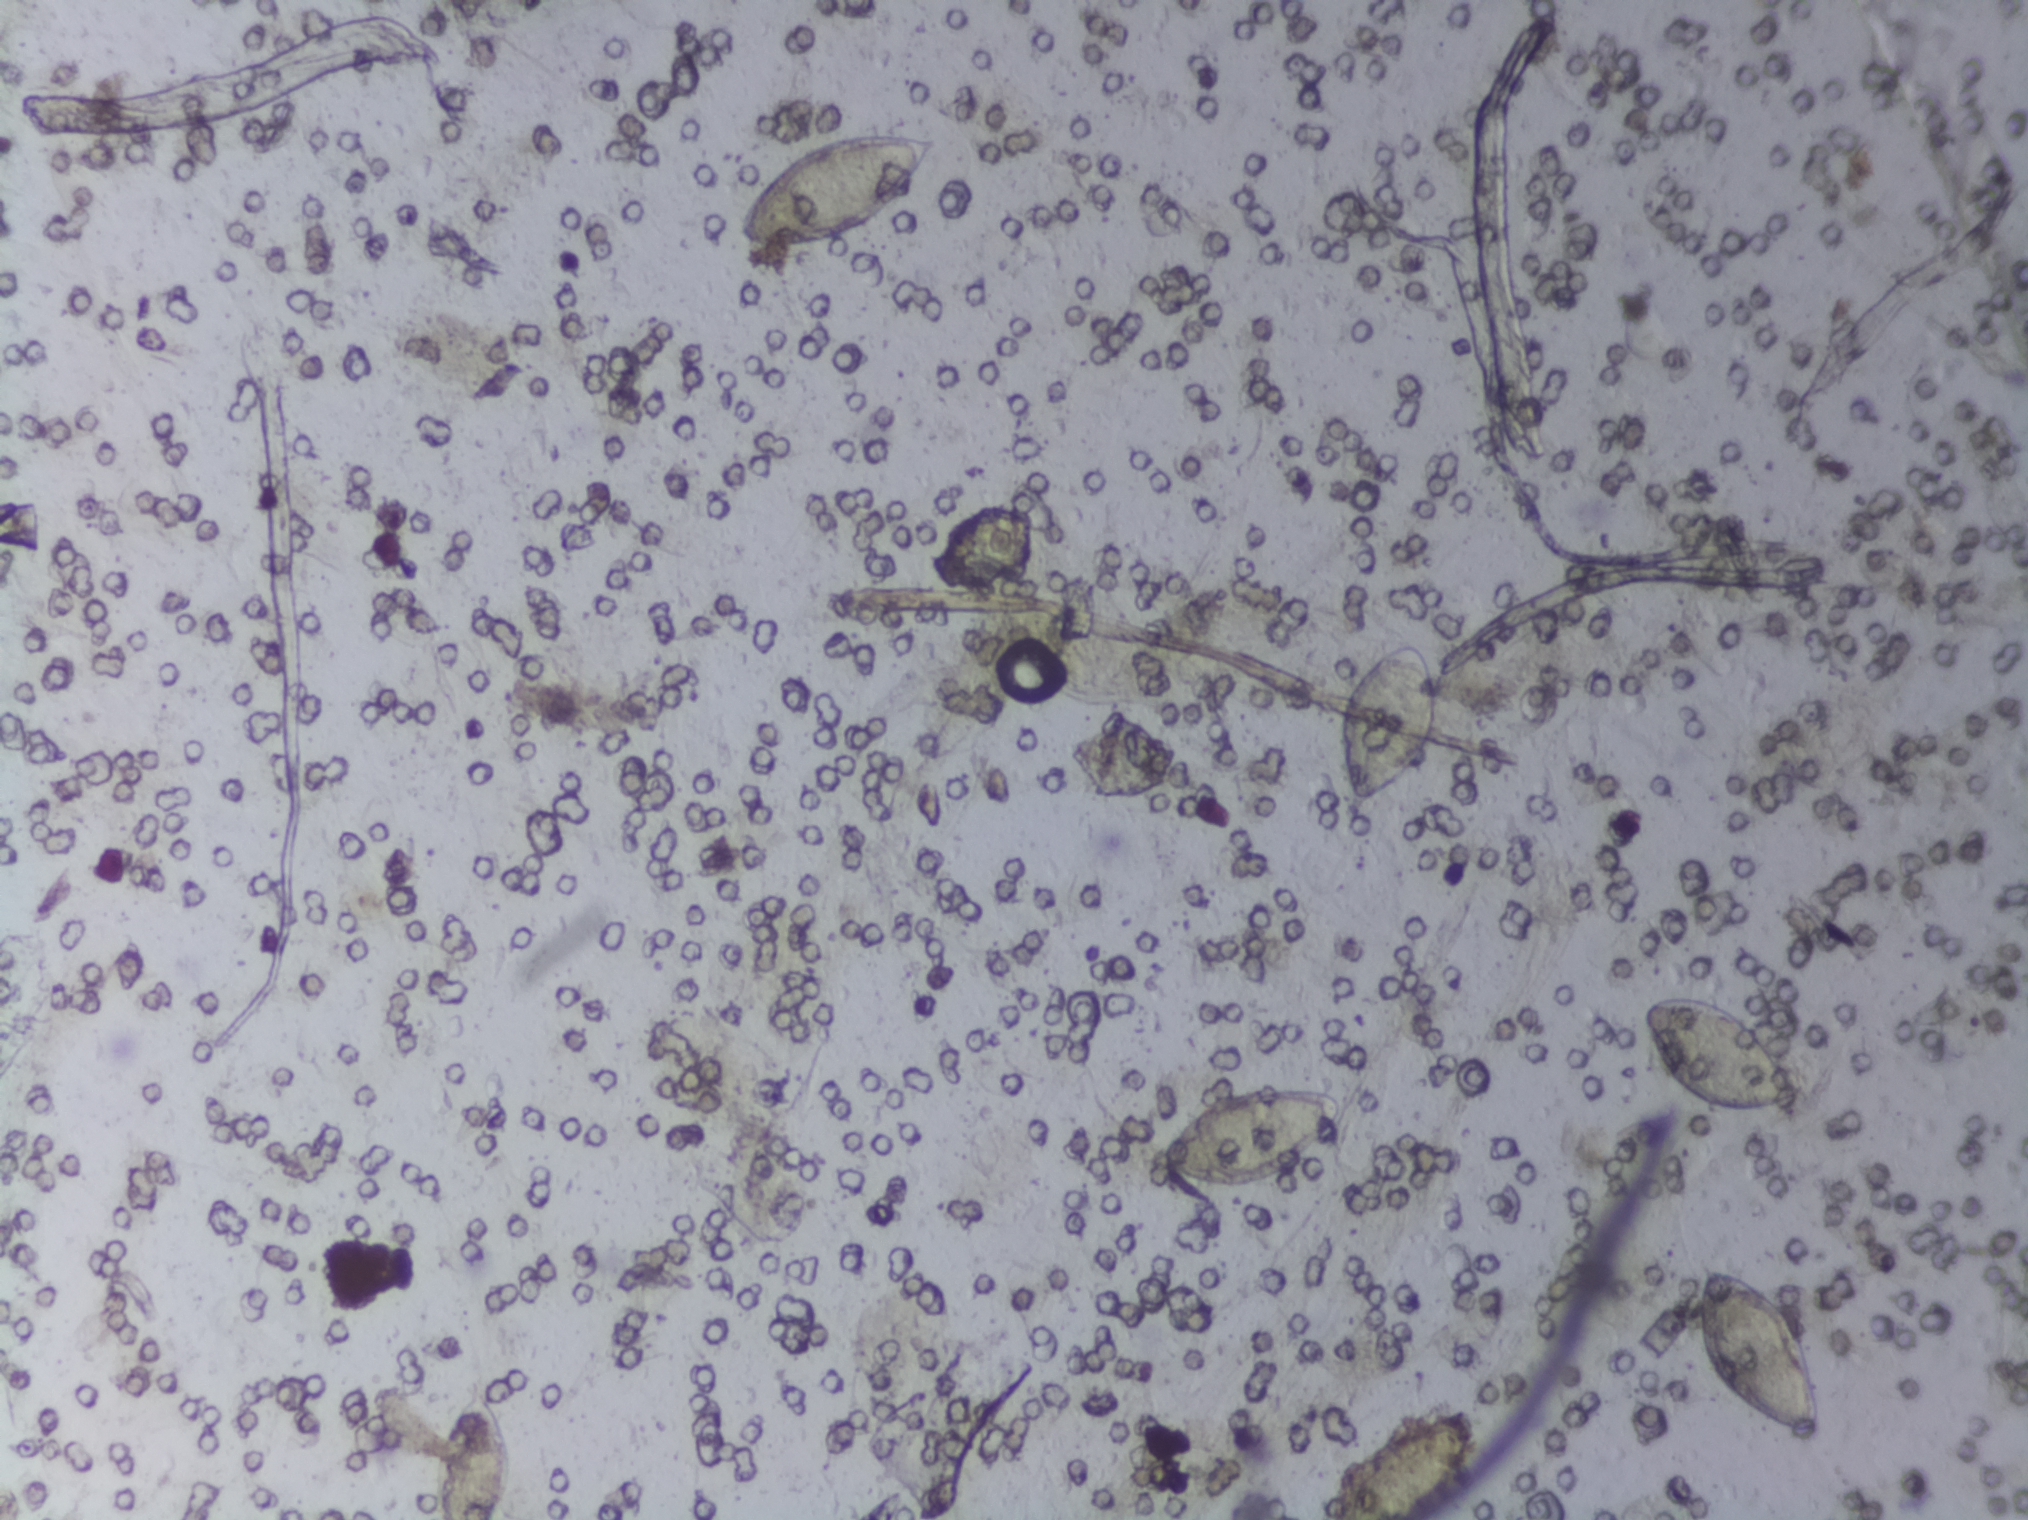
Urine filter membrane photographed through a 4× microscope objective.
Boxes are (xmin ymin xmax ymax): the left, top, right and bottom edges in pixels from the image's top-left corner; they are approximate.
Findings: six areas outlined as Schistosoma eggs. Locations: (xmin=424 ymin=1376 xmax=511 ymax=1519) (reaching the bottom edge of the frame); (xmin=736 ymin=130 xmax=938 ymax=250); (xmin=1150 ymin=1087 xmax=1345 ymax=1184); (xmin=1332 ymin=642 xmax=1437 ymax=809); (xmin=1642 ymin=994 xmax=1804 ymax=1113); (xmin=1696 ymin=1256 xmax=1824 ymax=1440). A single outlined area may contain several eggs. A marked egg may occasionally be S. mansoni rather than S. haematobium.